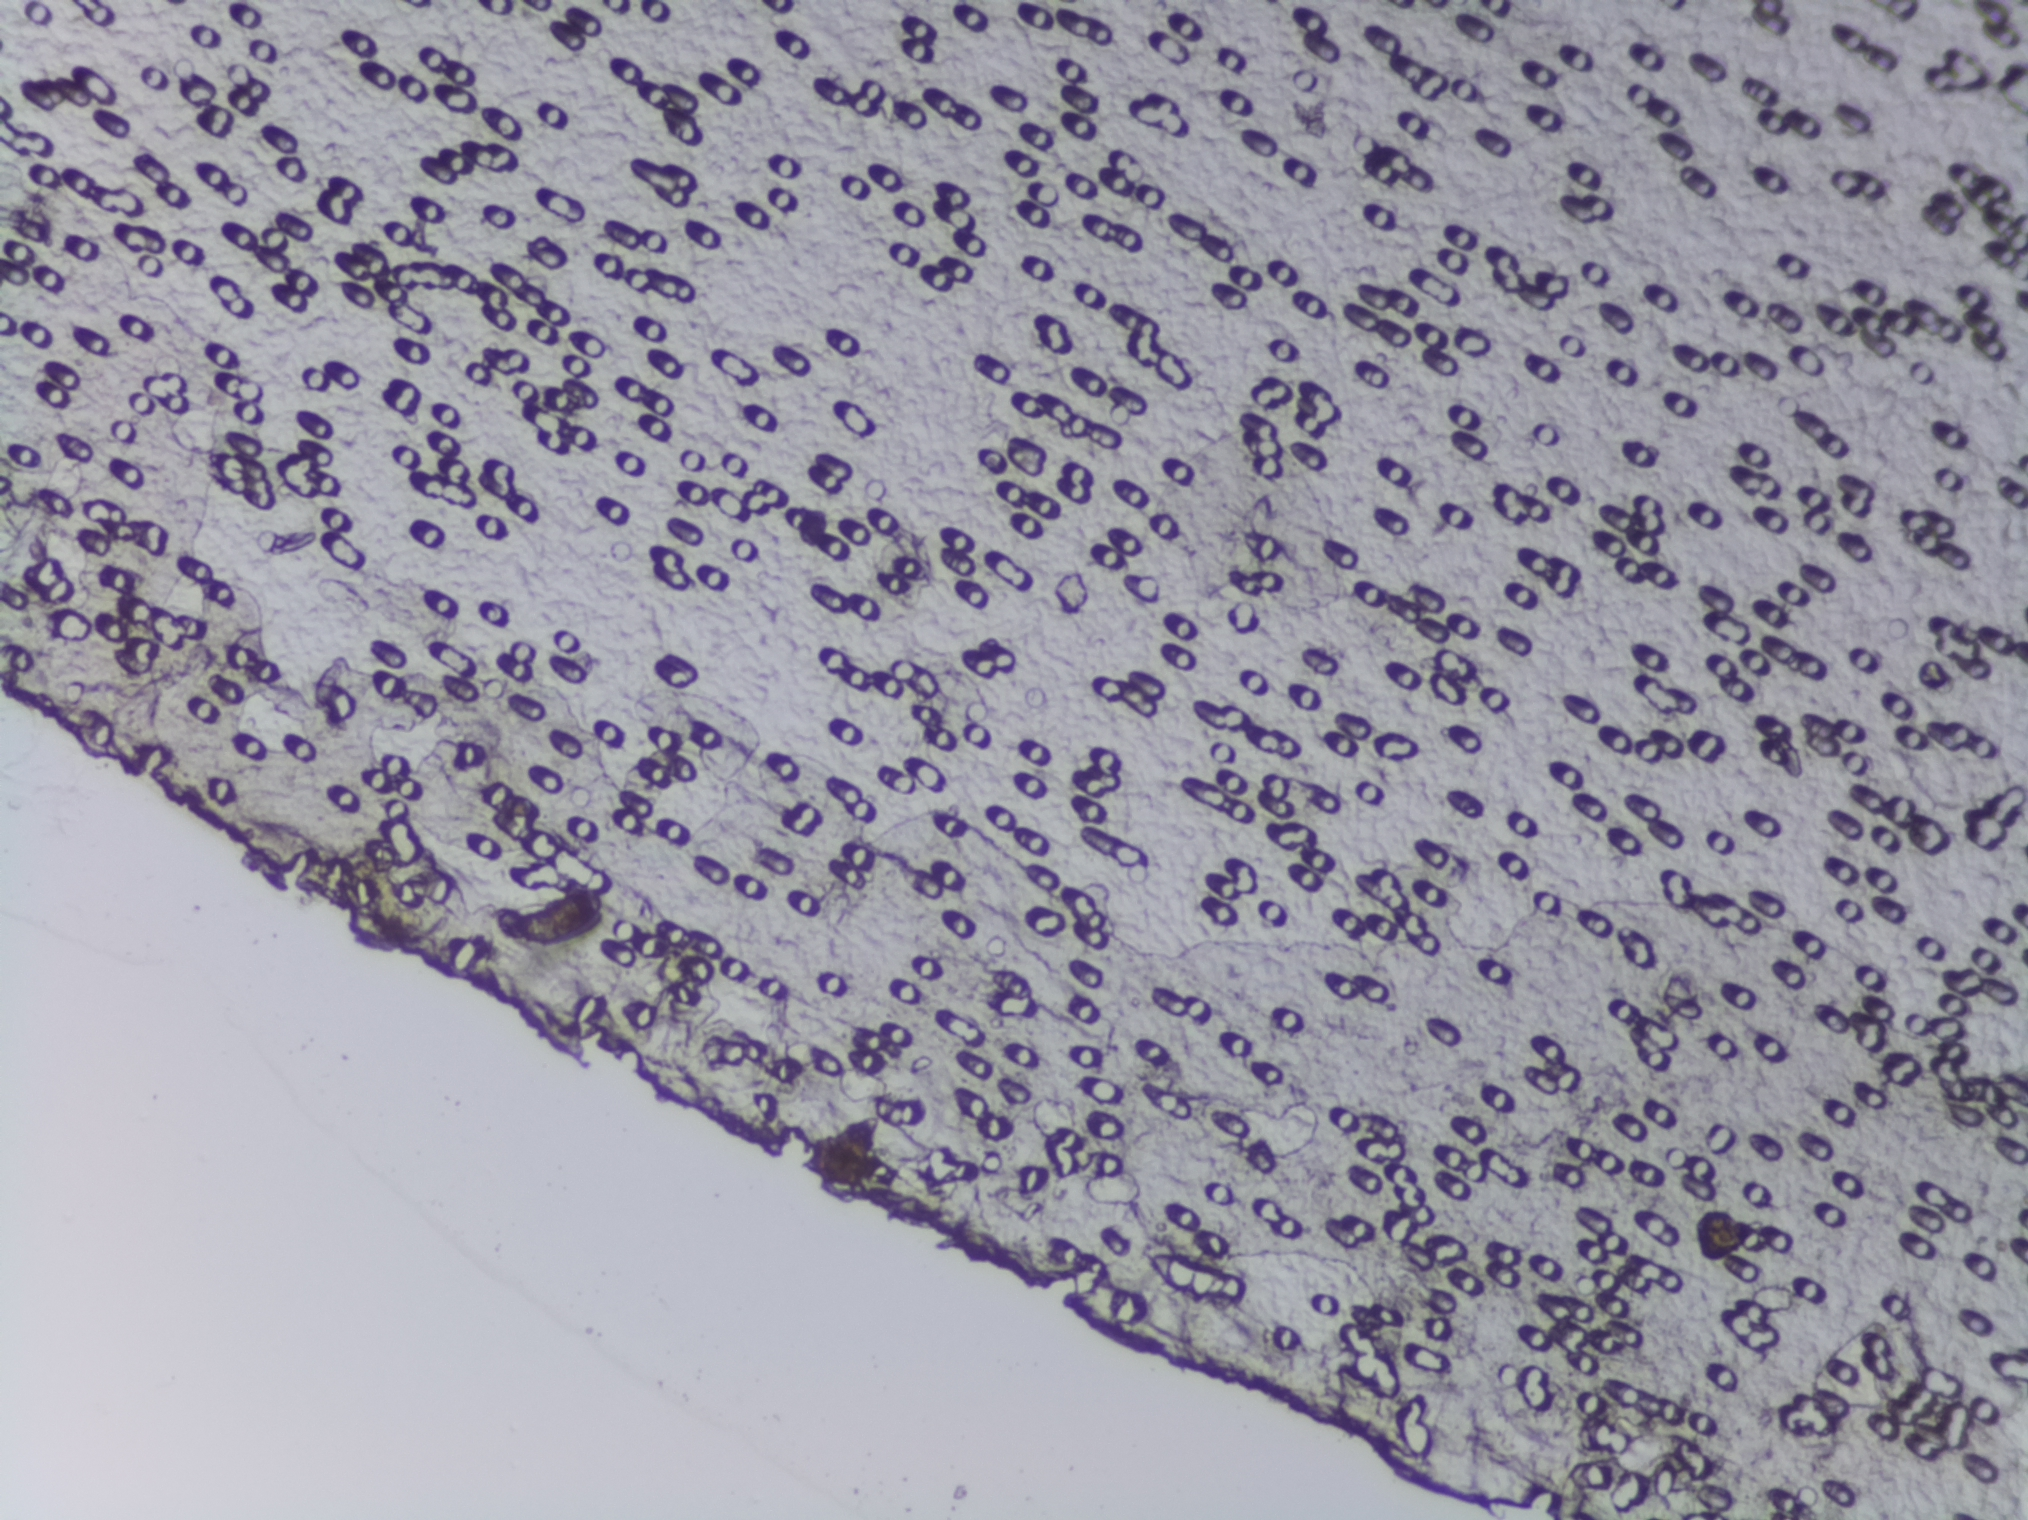
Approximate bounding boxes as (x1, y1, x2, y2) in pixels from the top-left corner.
Schistosoma eggs, outlined areas: (506, 888, 601, 942); (807, 1118, 872, 1185). An outlined area can hold more than one egg.
Microscope photograph (4× objective) of a membrane that a urine sample was filtered through.